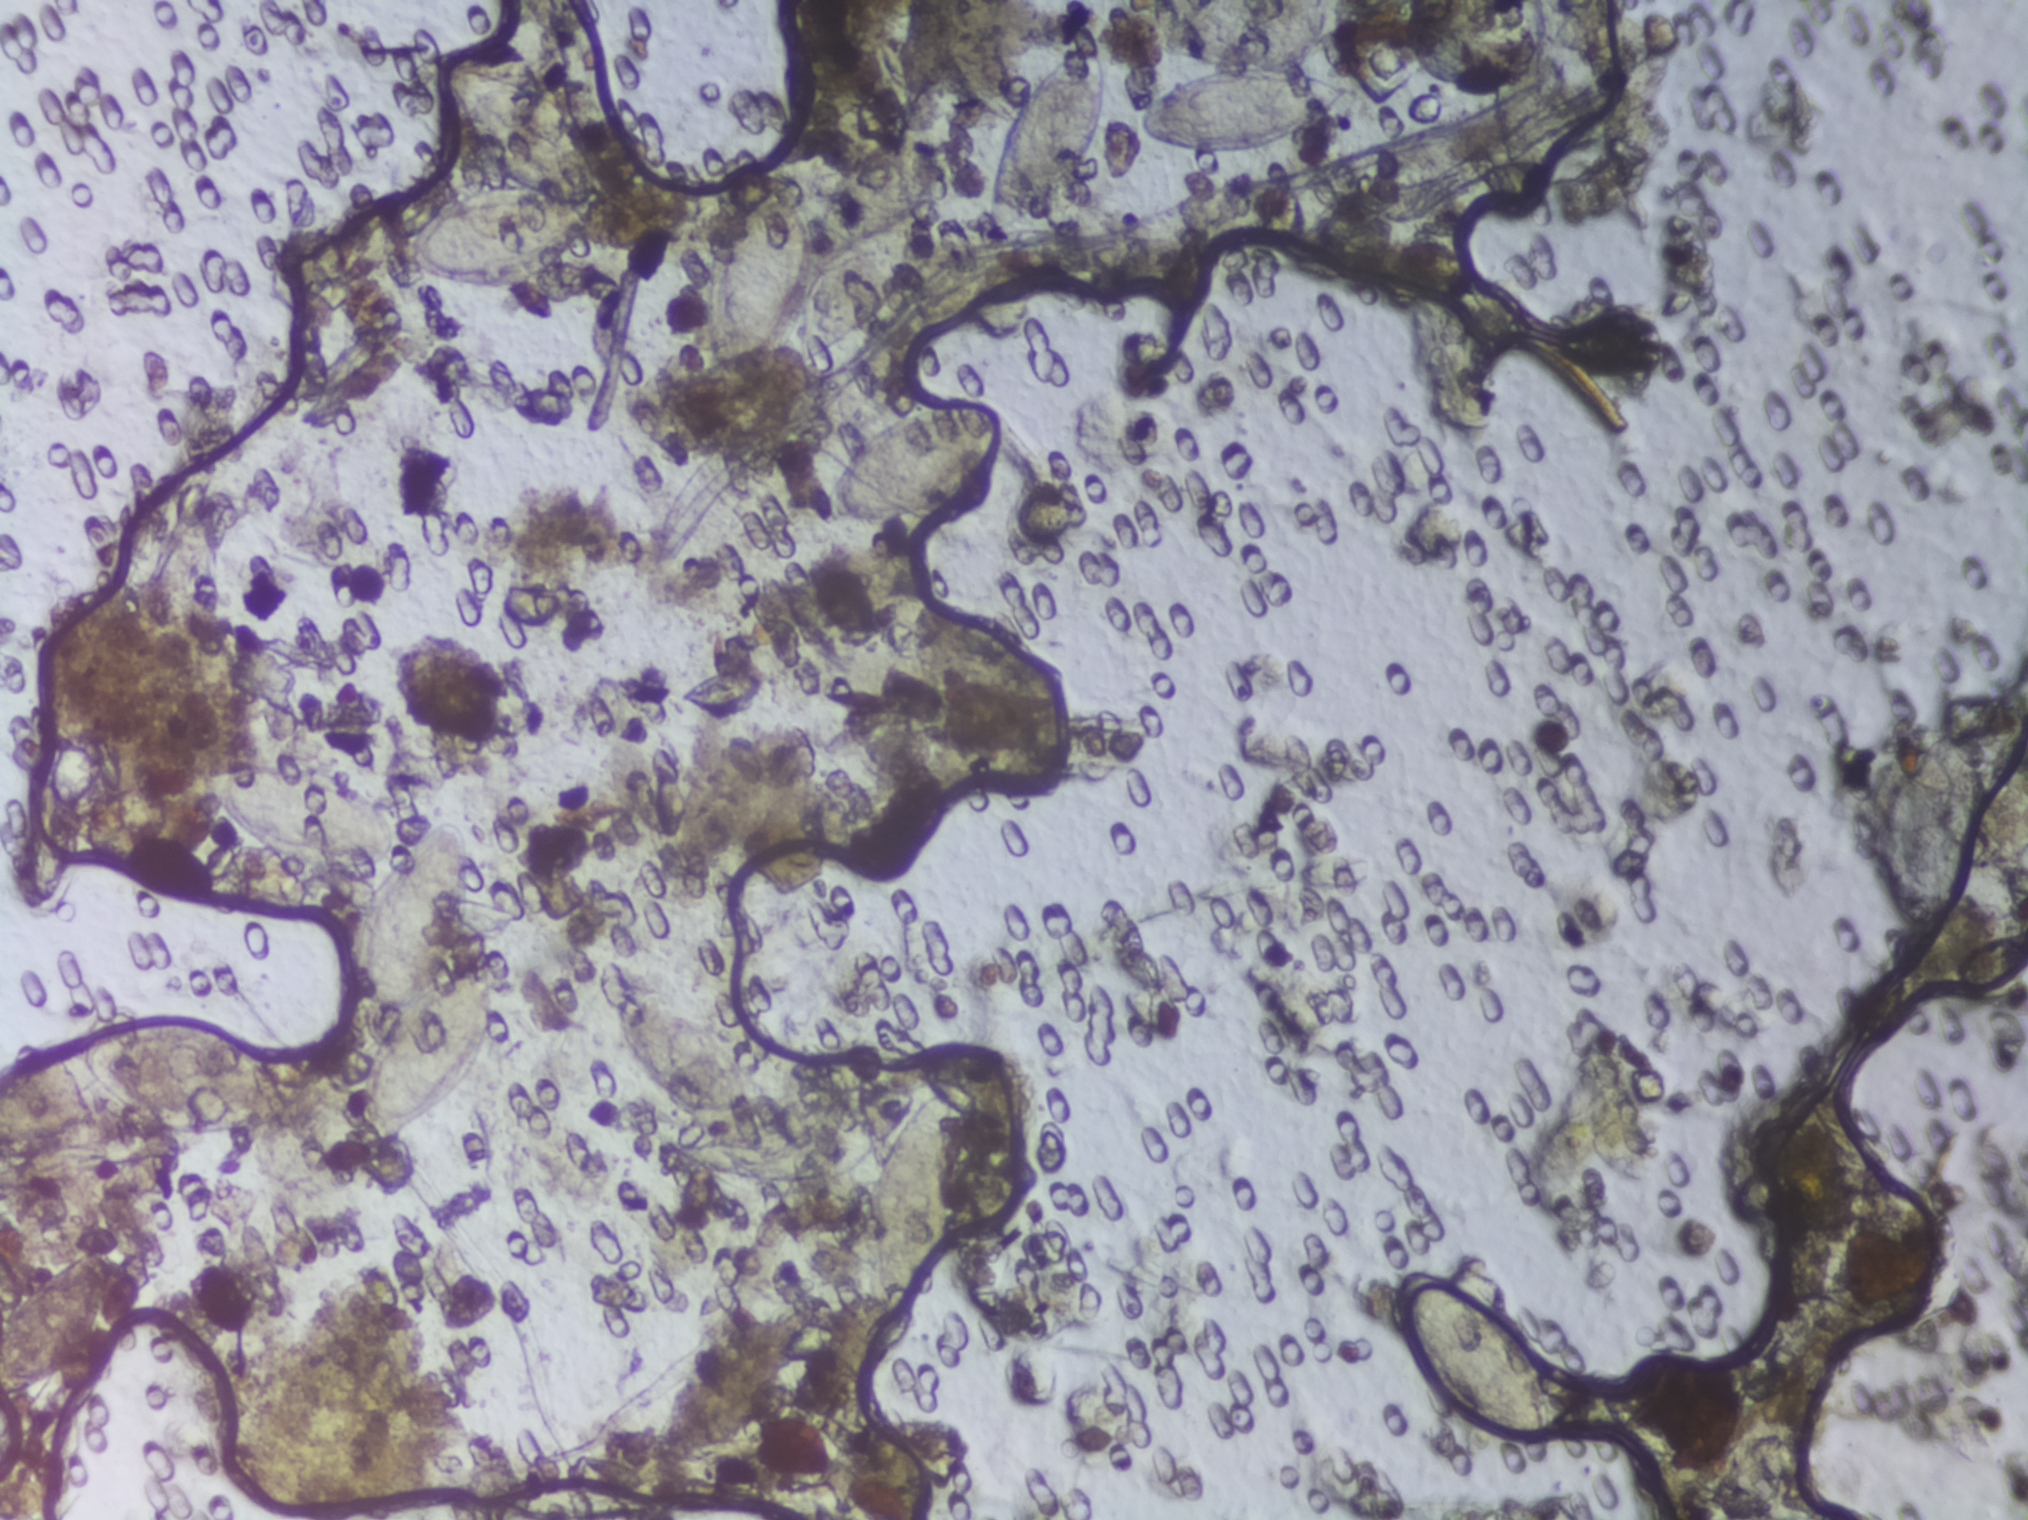
Microscope photograph (4× objective) of a membrane that a urine sample was filtered through.
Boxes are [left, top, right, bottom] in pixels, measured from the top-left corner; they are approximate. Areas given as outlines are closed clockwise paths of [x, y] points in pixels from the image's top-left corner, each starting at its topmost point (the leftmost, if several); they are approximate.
Outlined Schistosoma egg areas, left to right:
1. box [0, 1253, 120, 1392] (reaching the left edge of the frame)
2. box [76, 1020, 296, 1136]
3. box [140, 493, 217, 651]
4. box [208, 762, 397, 877]
5. box [343, 819, 496, 1143]
6. box [403, 60, 599, 285]
7. outline [618, 976], [616, 987], [658, 984], [691, 1001], [740, 1052], [759, 1098], [796, 1095], [876, 1117], [876, 1154], [835, 1178], [792, 1183], [707, 1176], [671, 1158], [653, 1139], [653, 1127], [677, 1111], [627, 1064], [608, 1001]
8. box [694, 174, 819, 387]
9. box [818, 398, 1008, 522]
10. box [840, 708, 998, 799]
11. box [864, 1087, 977, 1308]
12. box [984, 40, 1107, 234]
13. box [1135, 62, 1350, 155]
14. box [1398, 1270, 1552, 1446]
15. box [1870, 723, 1985, 931]
About 8.8% of the image's pixels are marked (the marked pixels themselves, not the boxes and the outline around them). Eggs that touch can end up inside the same outlined area.